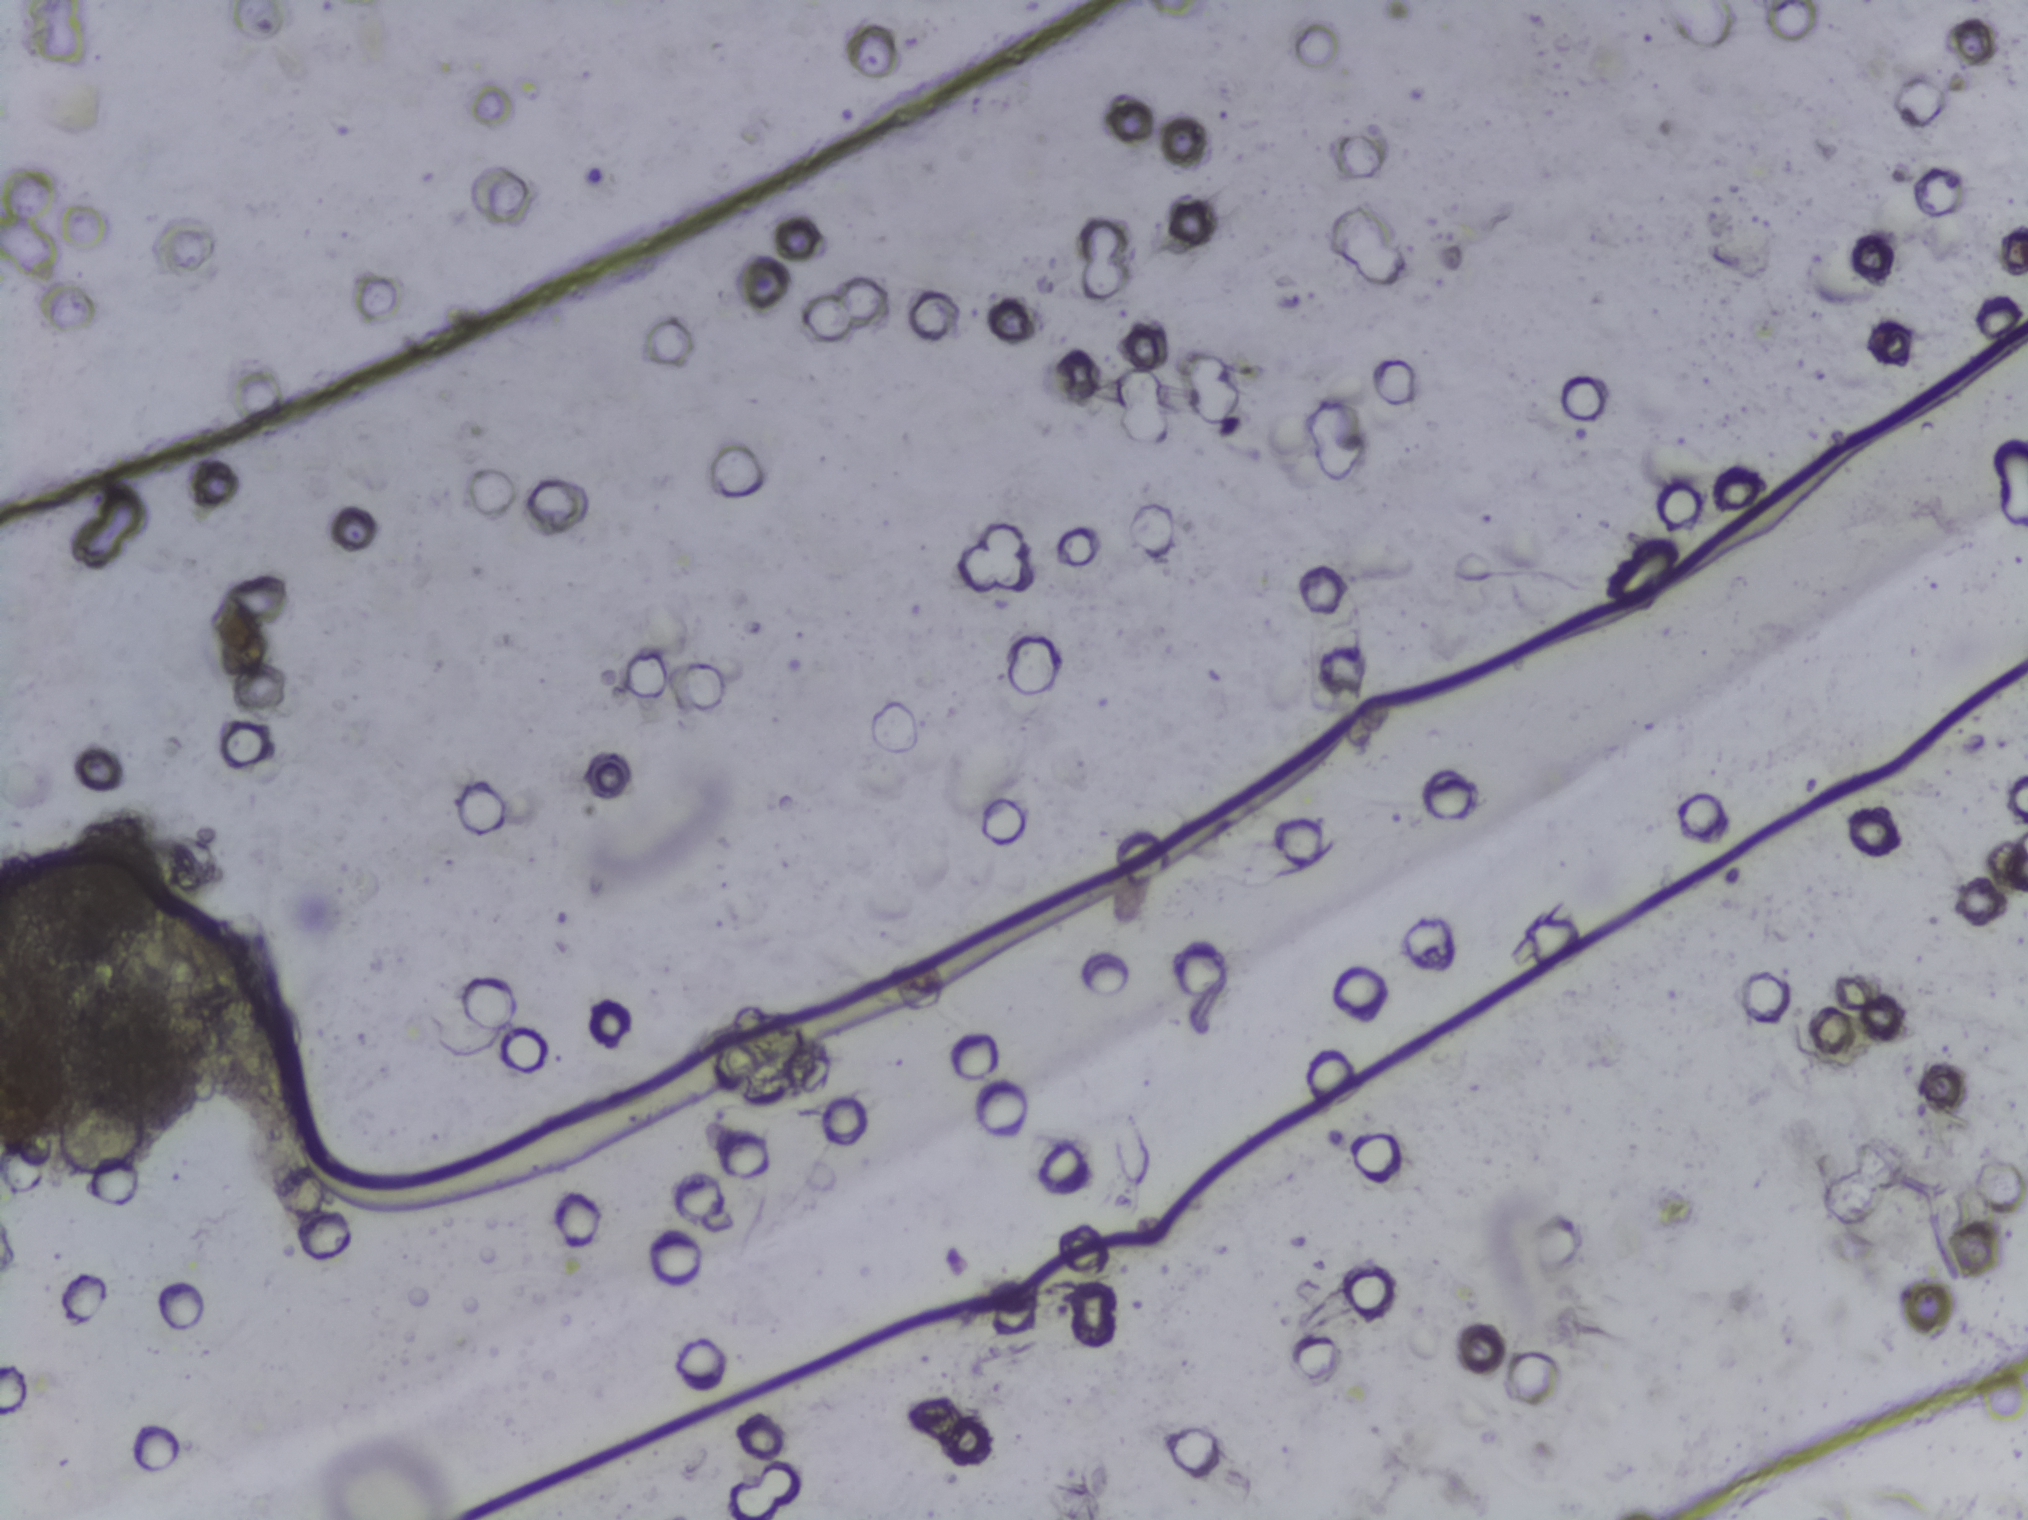
Photomicrograph of a urine filtration membrane, 4× objective.
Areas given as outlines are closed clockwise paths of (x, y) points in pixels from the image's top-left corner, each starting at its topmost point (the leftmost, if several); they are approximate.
No Schistosoma egg is outlined in this image's expert annotation.